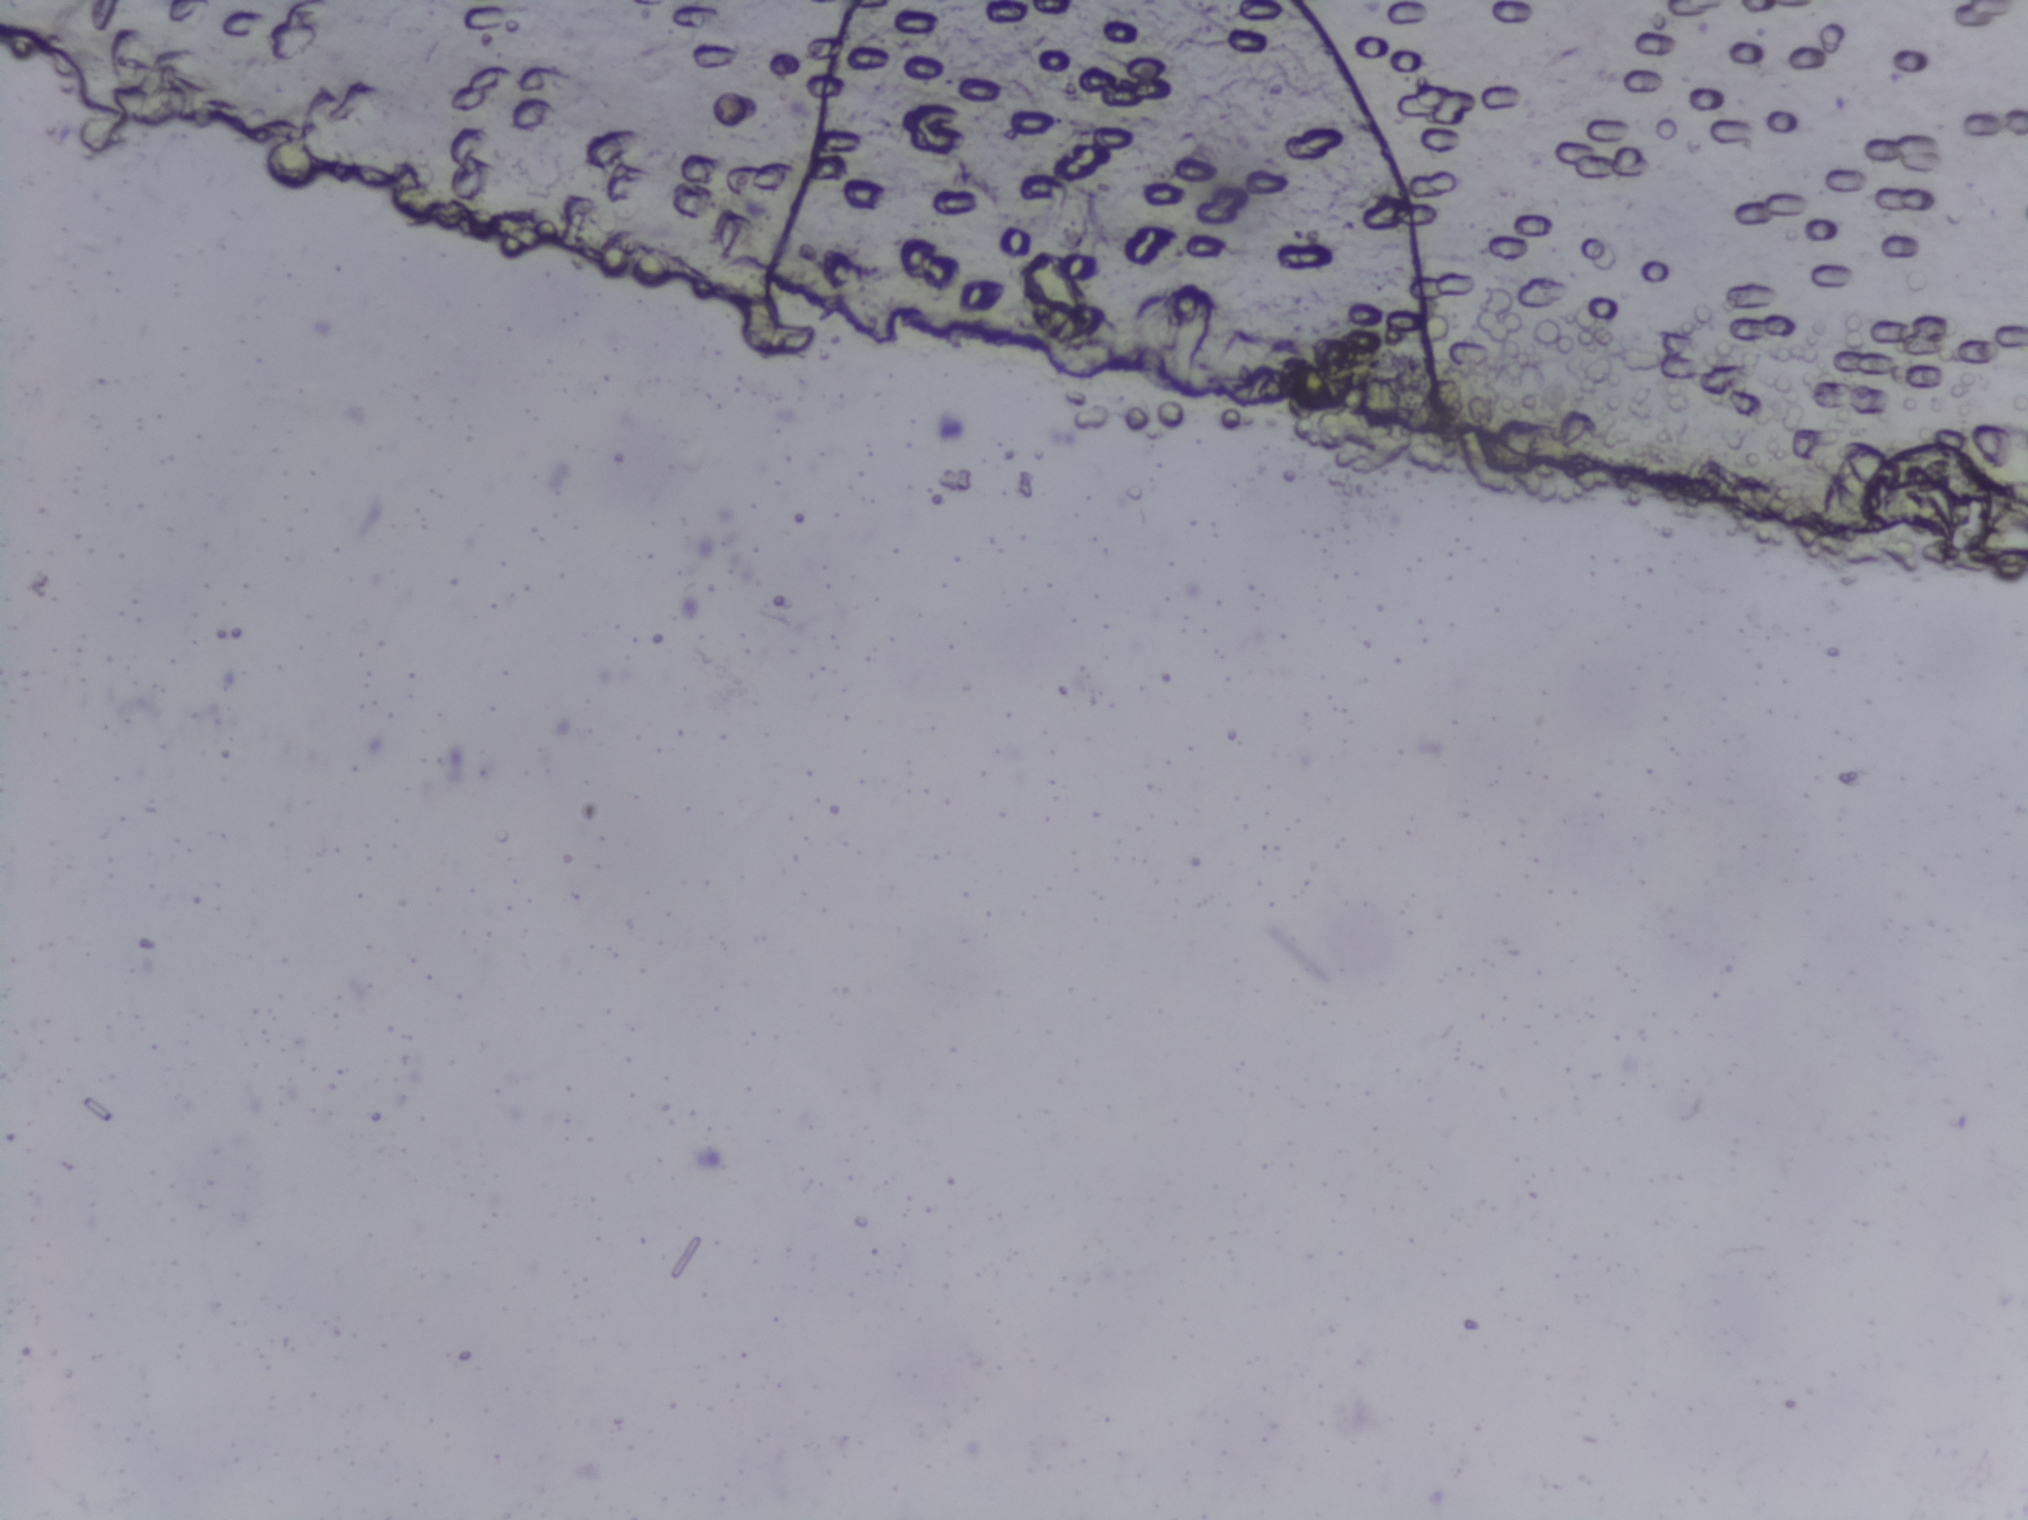
Urine filter membrane photographed through a 4× microscope objective. The image covers about 1.5 × 1.1 mm of the membrane.
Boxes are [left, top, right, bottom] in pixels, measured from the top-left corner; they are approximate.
No area of this image was outlined as a Schistosoma egg.